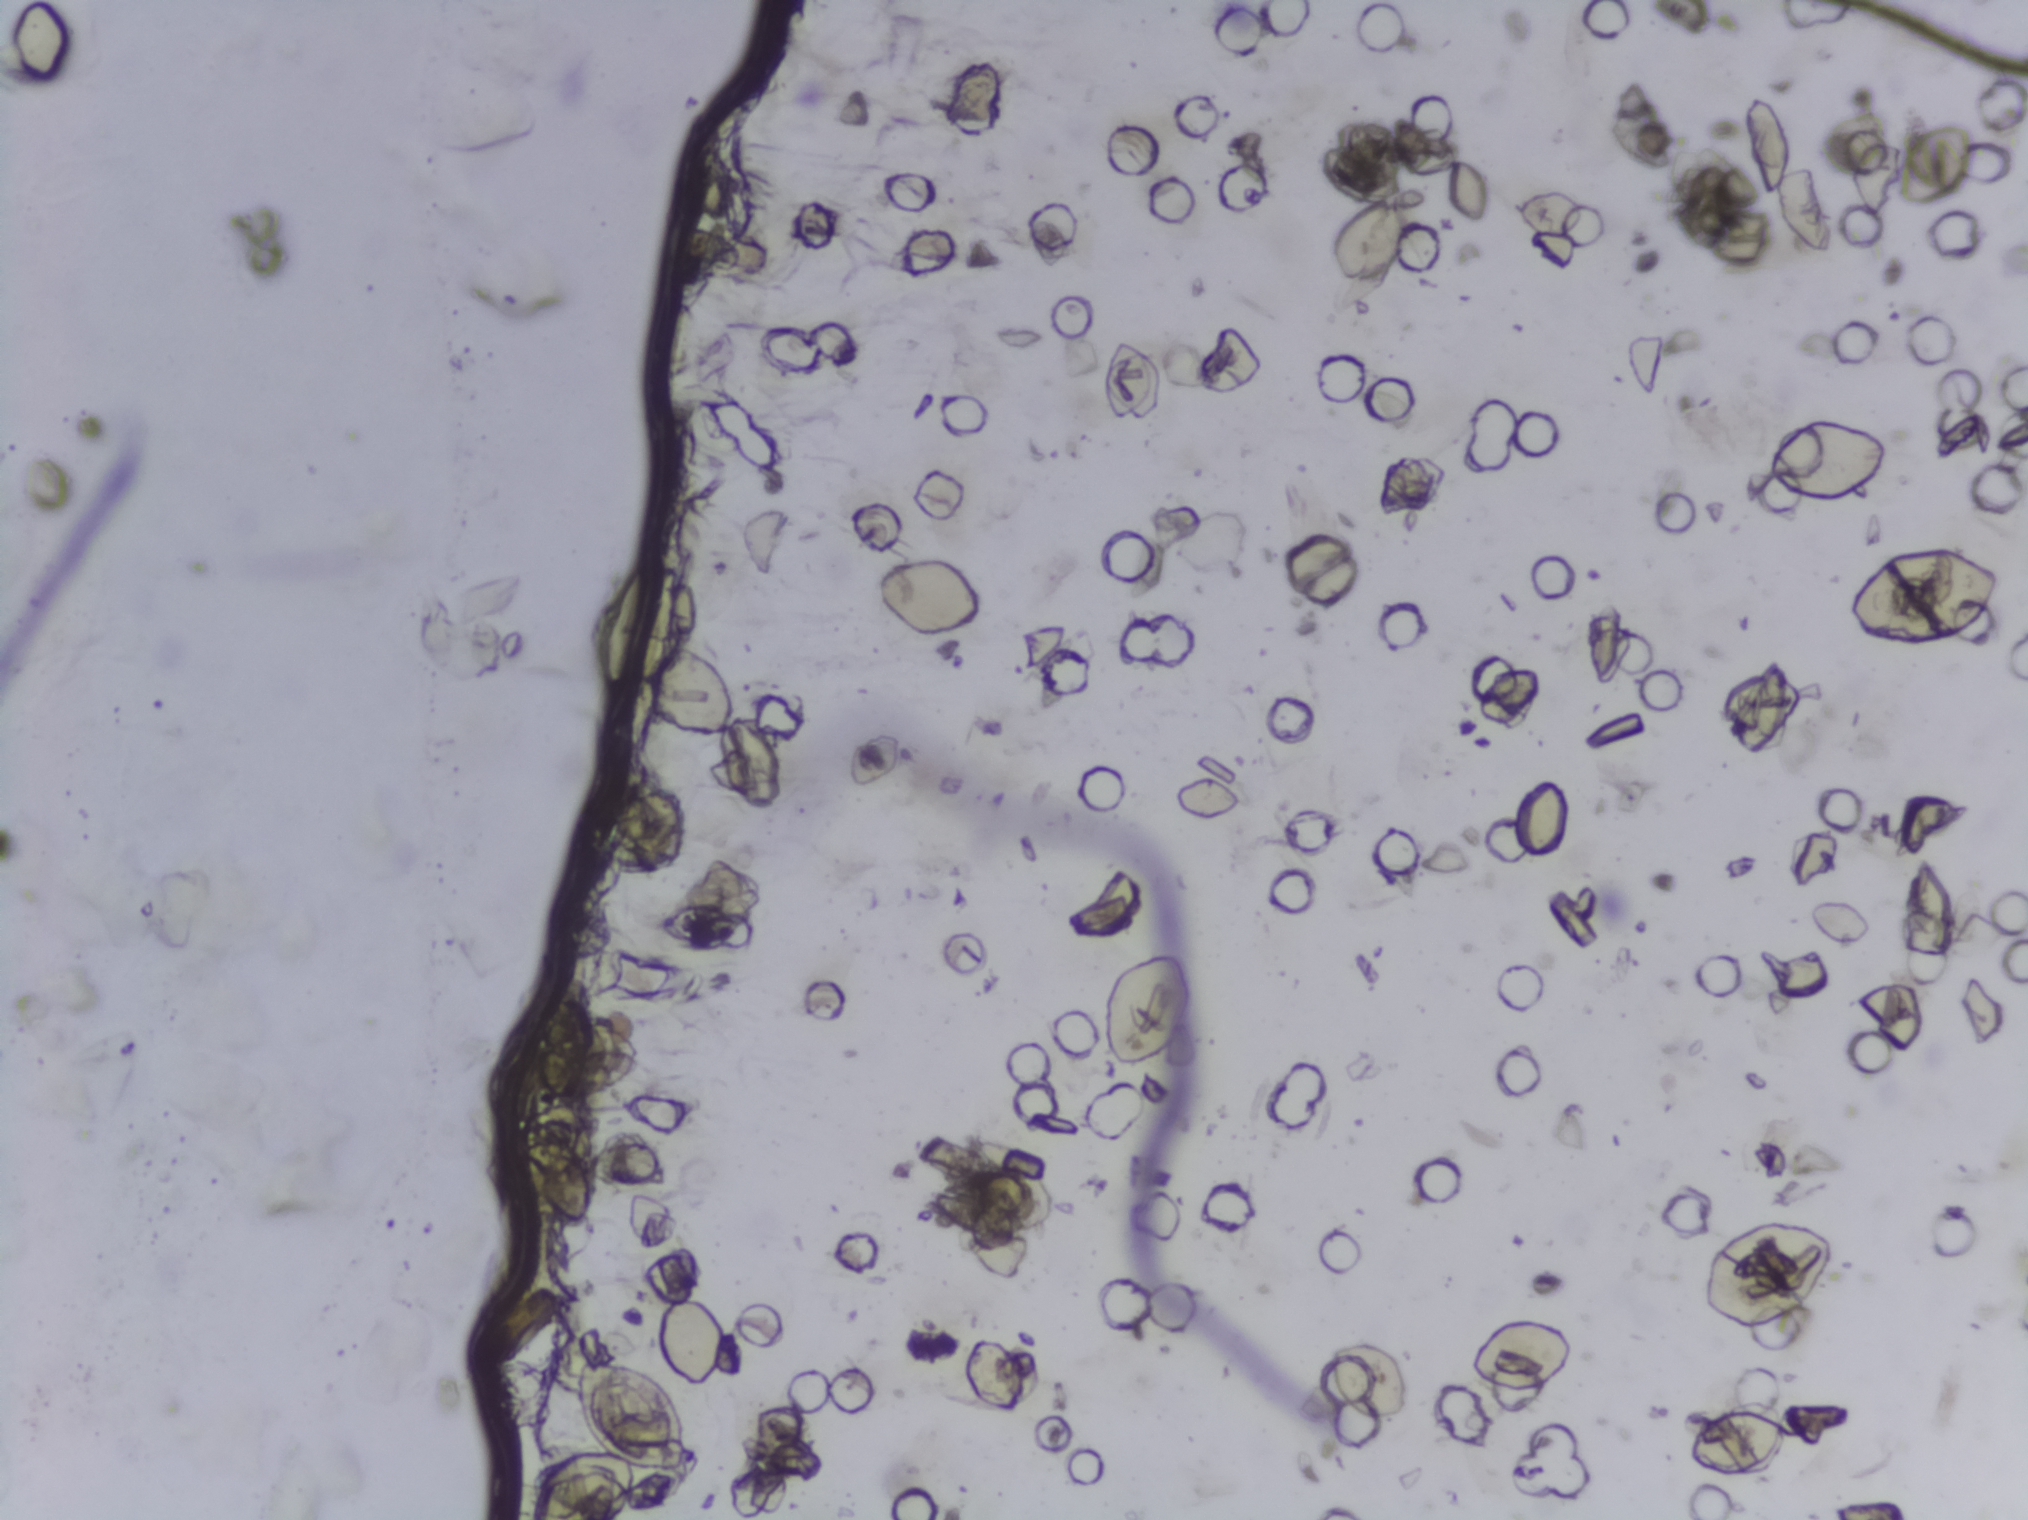
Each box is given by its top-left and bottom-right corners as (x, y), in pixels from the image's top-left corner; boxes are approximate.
No area of this image was outlined as a Schistosoma egg.
Urine filtration membrane under a 4× objective, photographed by an automated digital microscope.